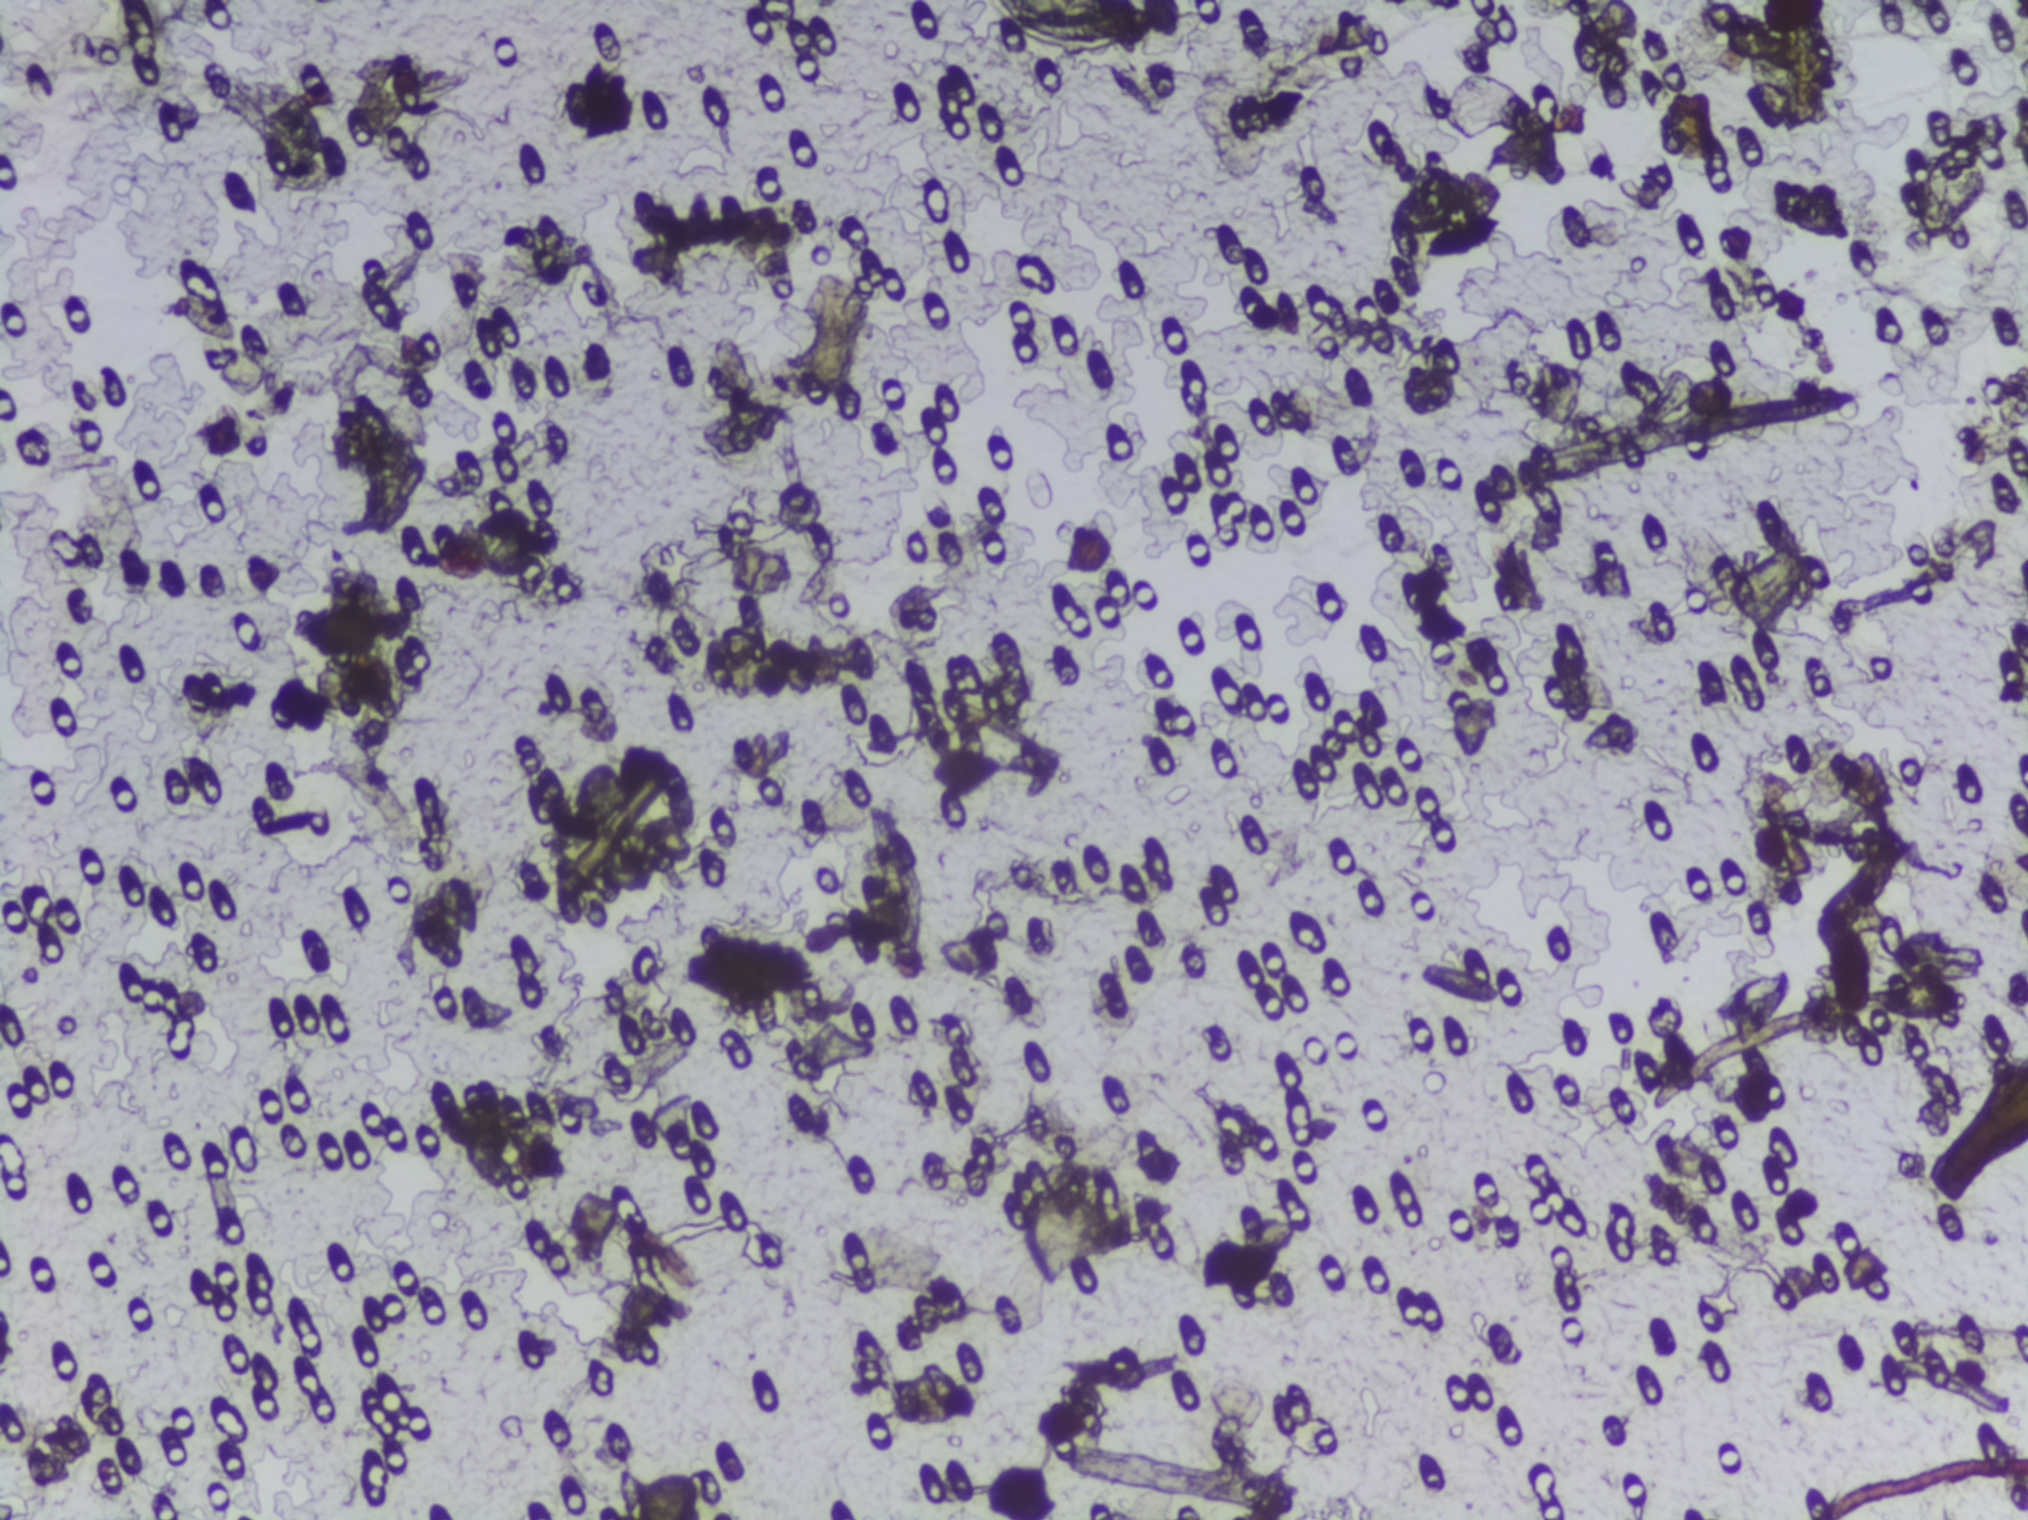
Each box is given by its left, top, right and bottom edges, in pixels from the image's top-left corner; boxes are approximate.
The expert annotation marks no Schistosoma egg in this field of view.
Photomicrograph of a urine filtration membrane, 4× objective.